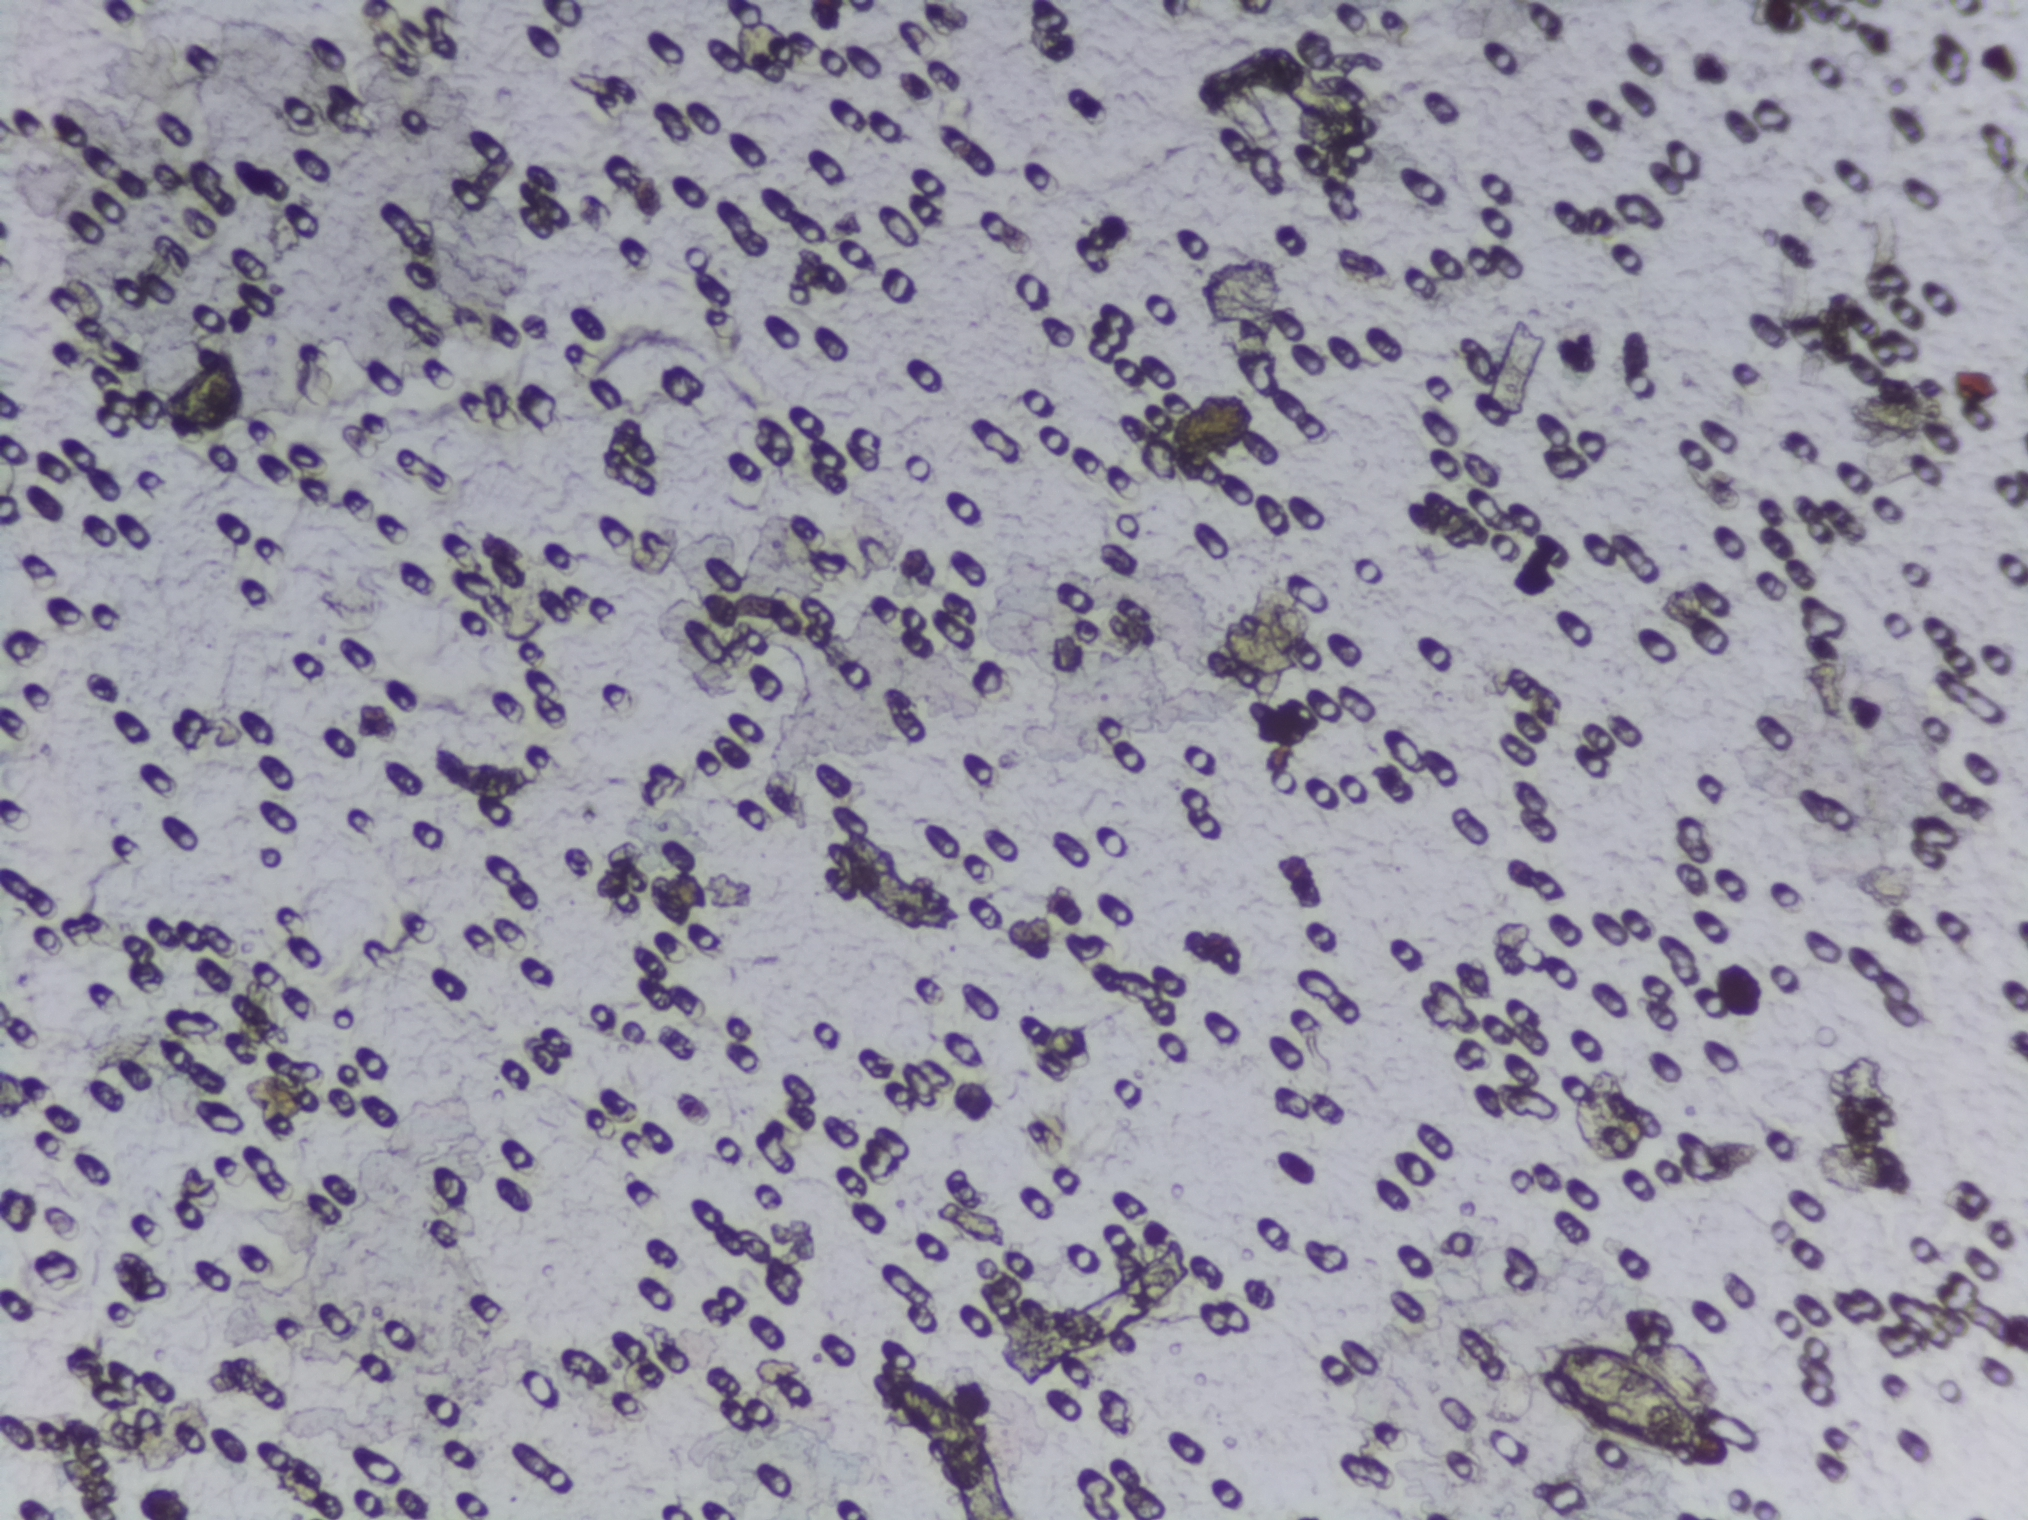
One field of view of a urine filter membrane, 4× objective, 2028 × 1520 pixels.
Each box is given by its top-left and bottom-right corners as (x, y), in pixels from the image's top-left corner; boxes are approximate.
Schistosoma eggs are outlined in one area of this image: top-left (1539, 1323), bottom-right (1737, 1477). A single outlined area may contain several eggs. Any one outlined egg may, rarely, be S. mansoni rather than S. haematobium.